Urine filter membrane photographed through a 4× microscope objective.
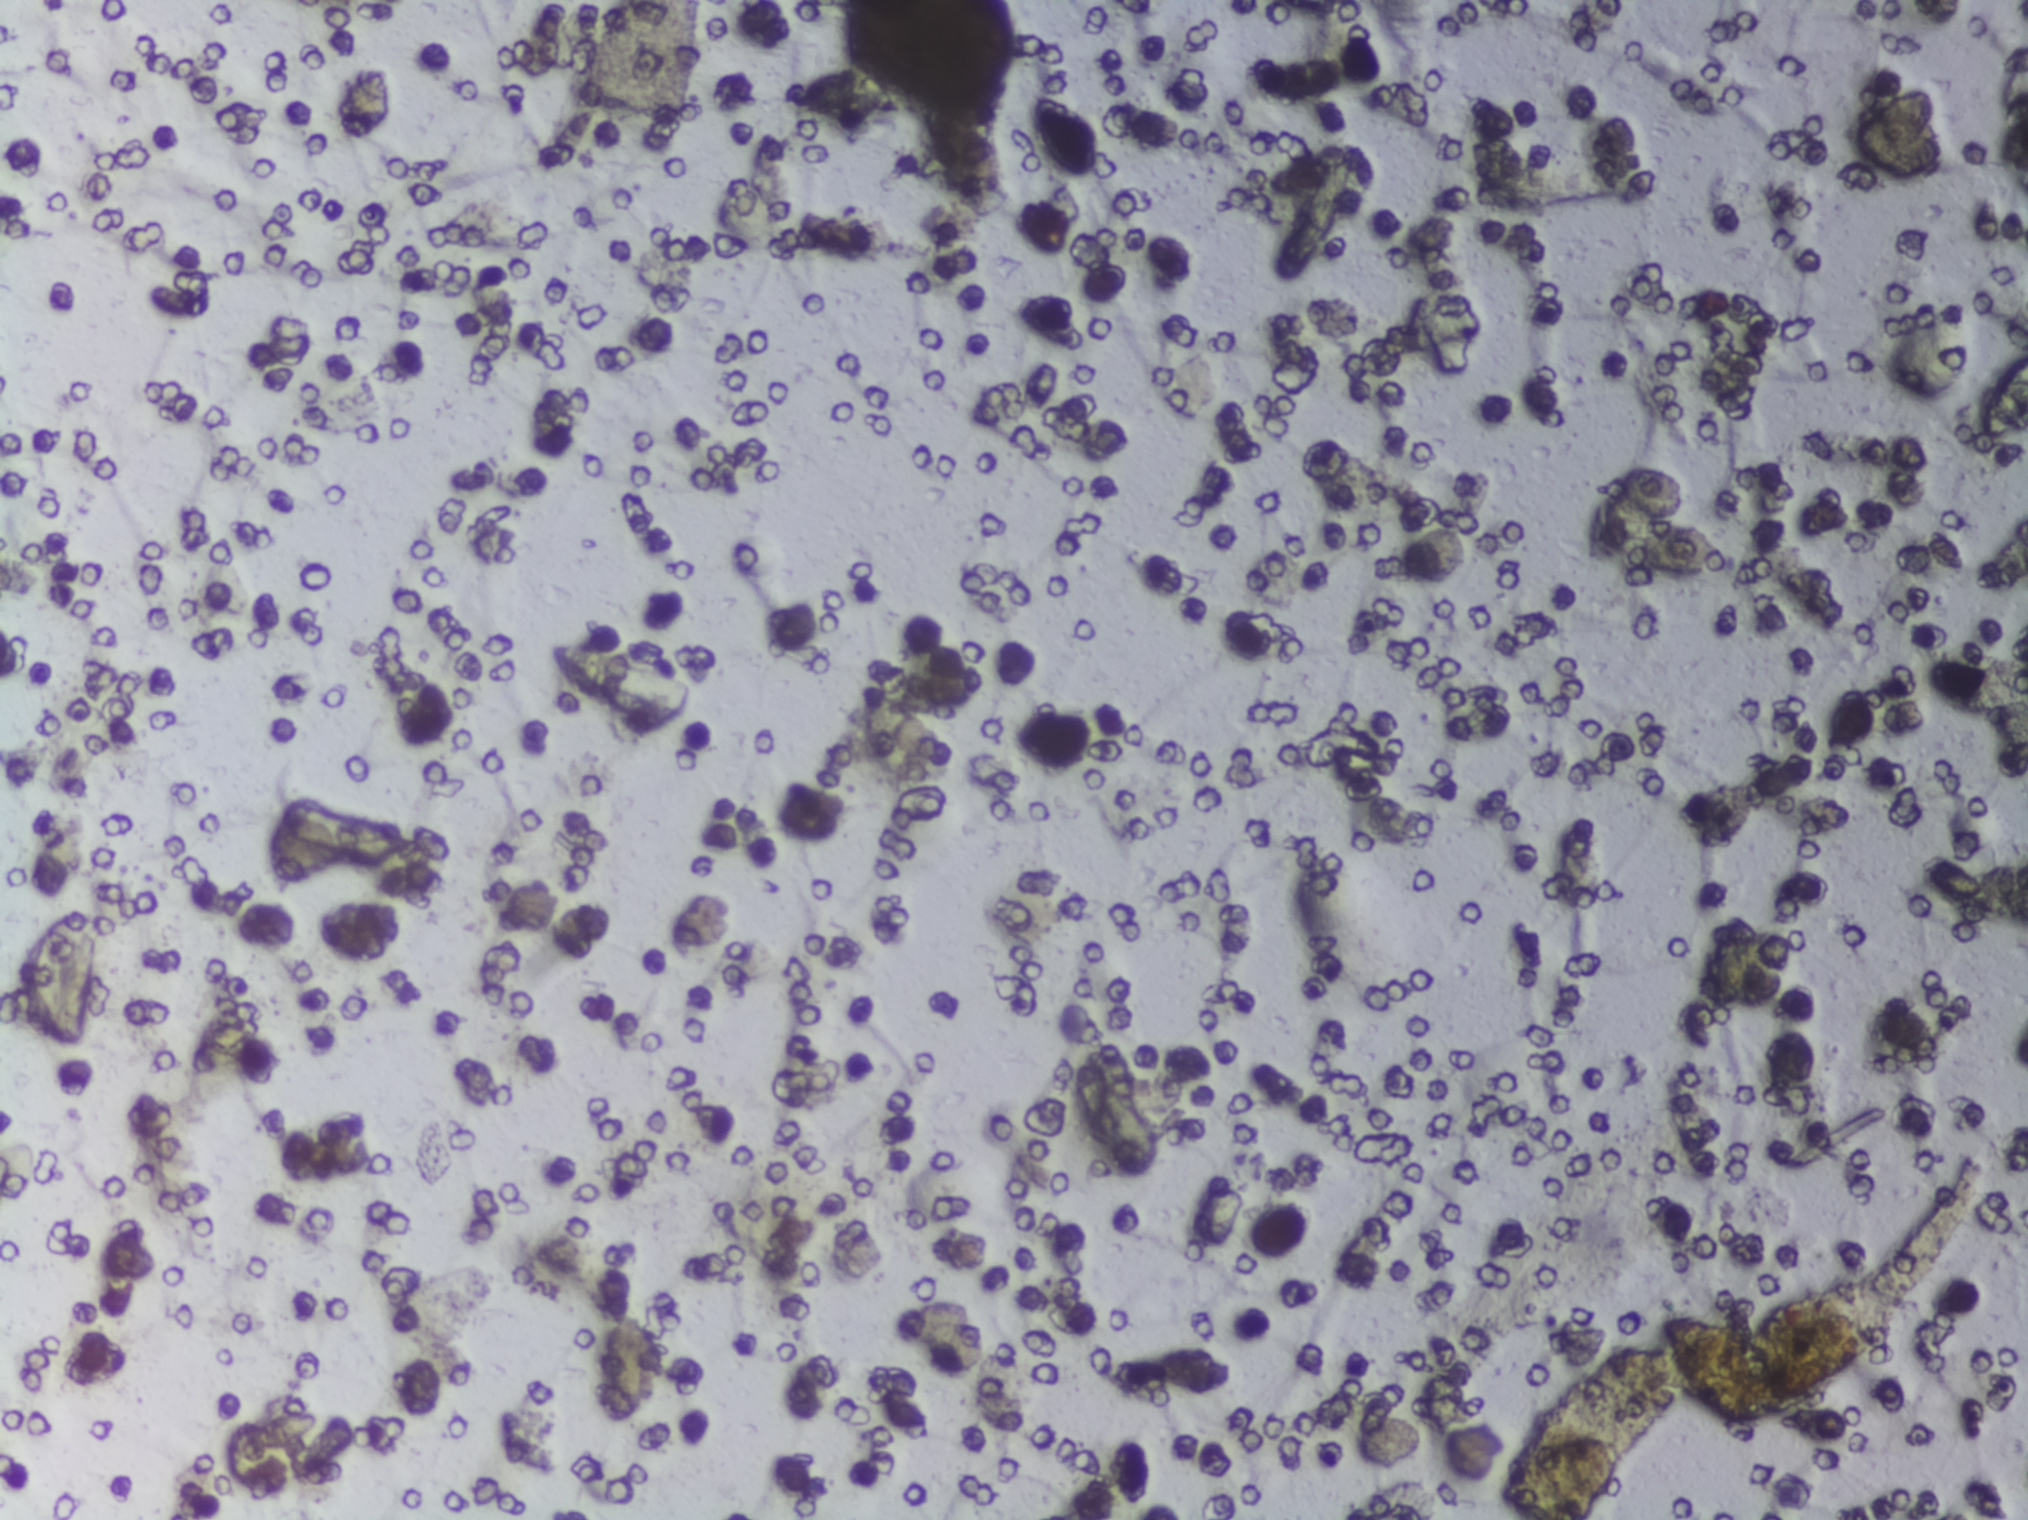
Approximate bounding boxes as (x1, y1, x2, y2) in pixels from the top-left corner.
Schistosoma eggs: none outlined.